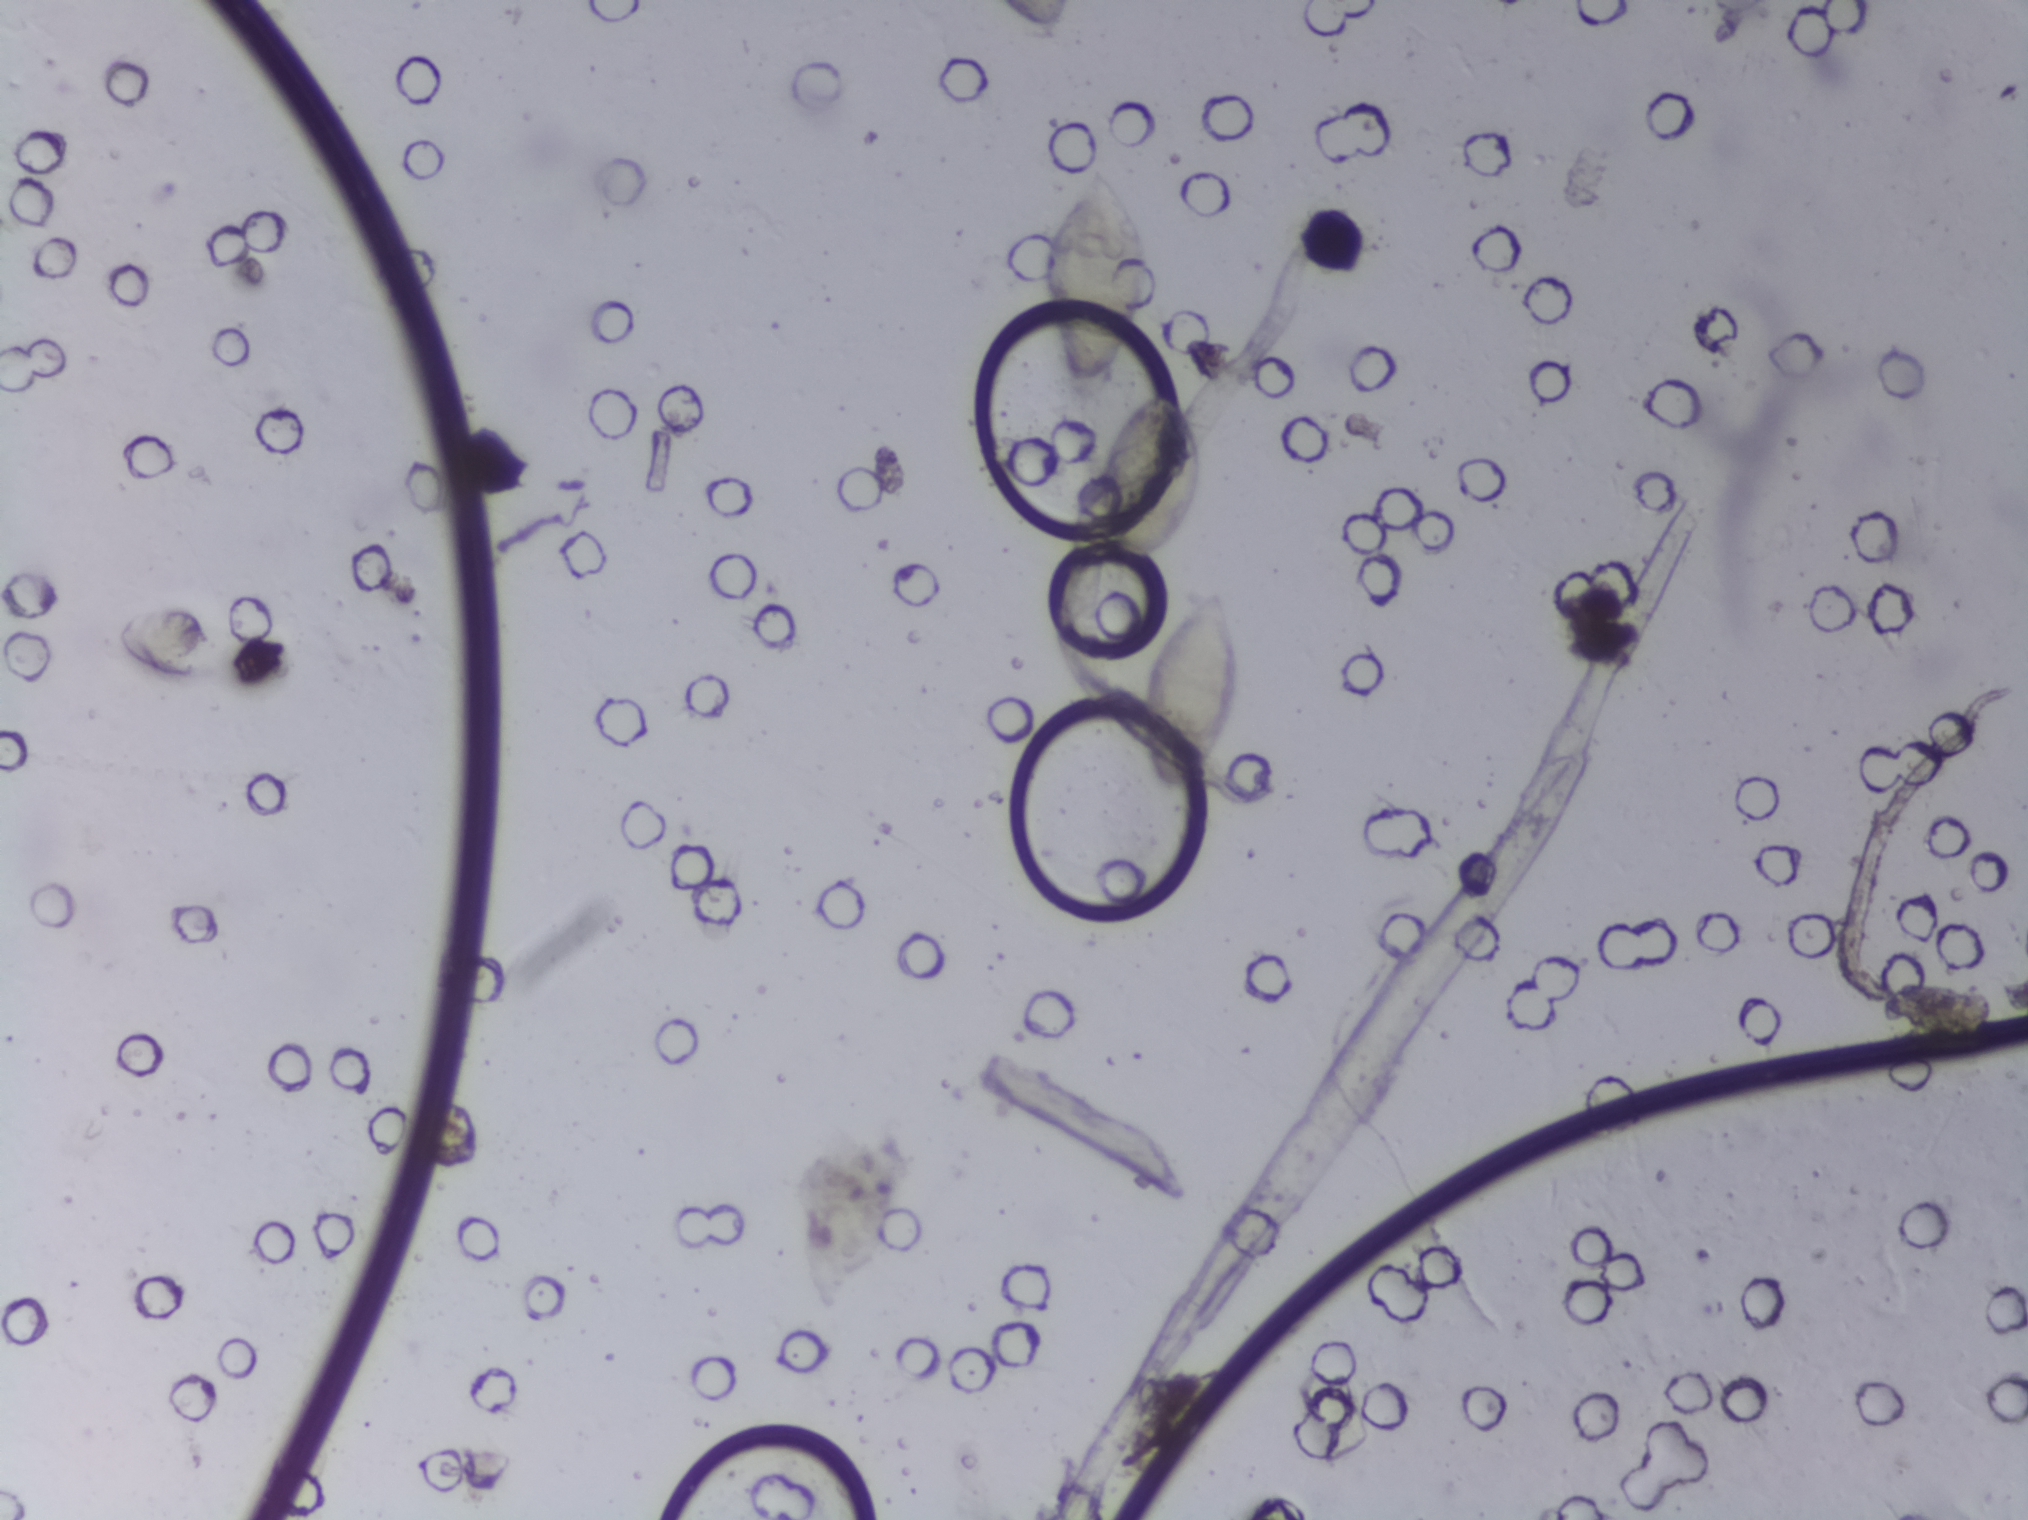
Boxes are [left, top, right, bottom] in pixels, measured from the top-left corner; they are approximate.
The expert annotation outlines Schistosoma eggs at [1035, 164, 1152, 396]; [1098, 386, 1207, 575]; [1143, 587, 1245, 803]. Eggs that touch can end up inside the same outlined area.
Microscope photograph (4× objective) of a membrane that a urine sample was filtered through. Field of view: about 1.5 mm wide and 1.1 mm high.